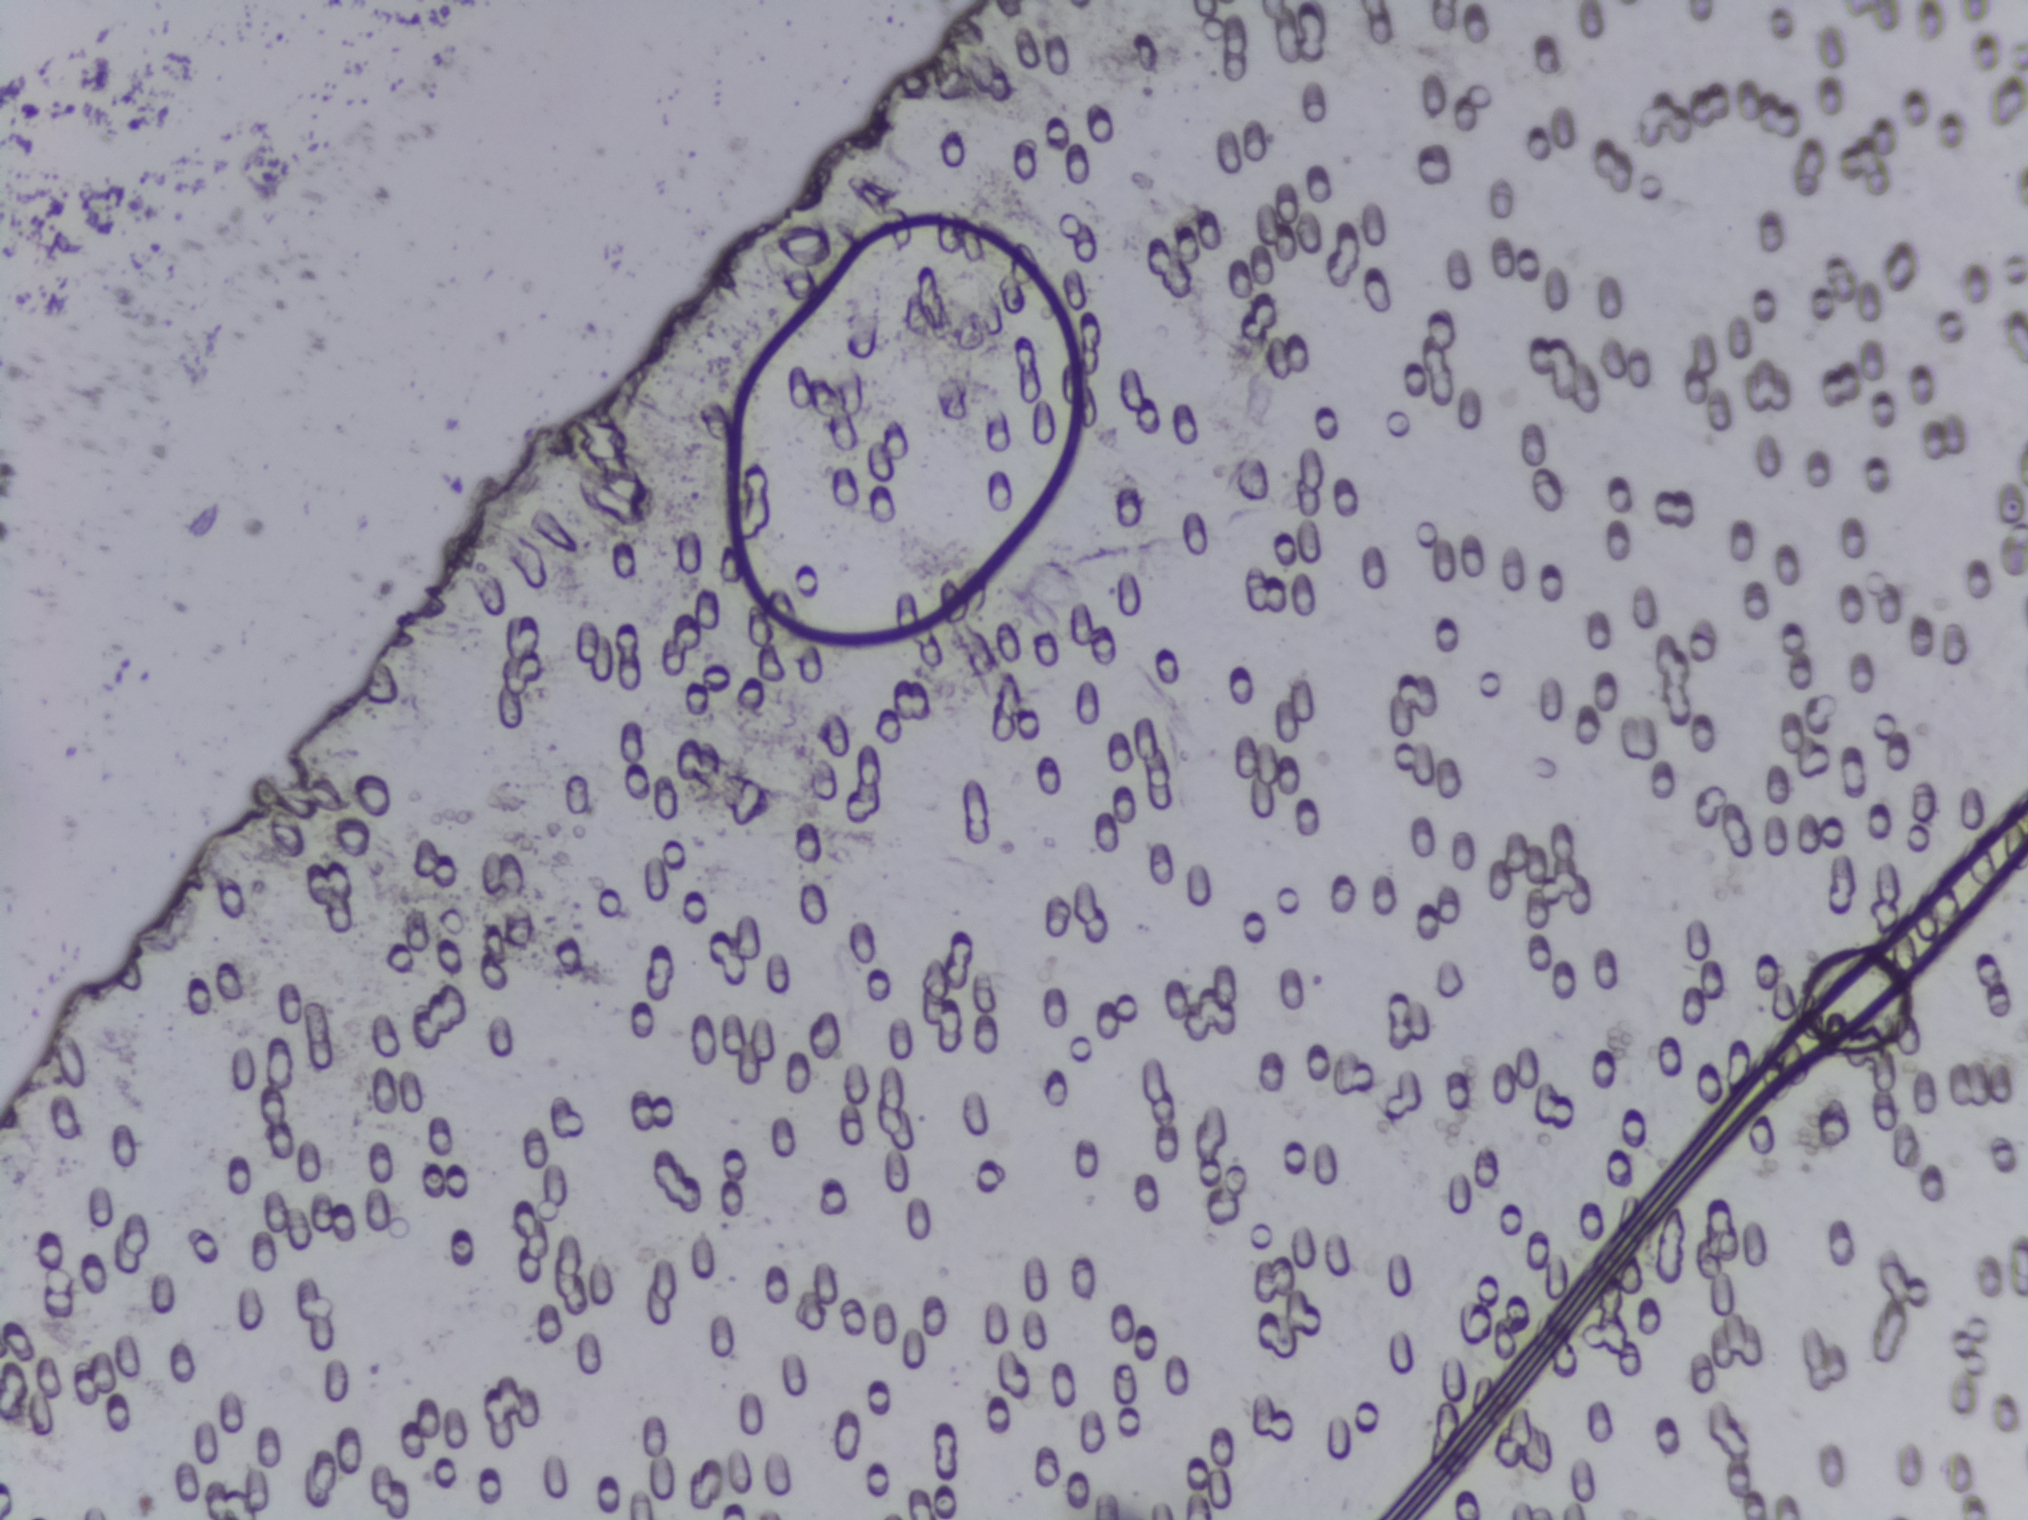
Photomicrograph of a urine filtration membrane, 4× objective.
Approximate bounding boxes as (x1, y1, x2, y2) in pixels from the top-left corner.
The expert annotation marks no Schistosoma egg in this field of view.